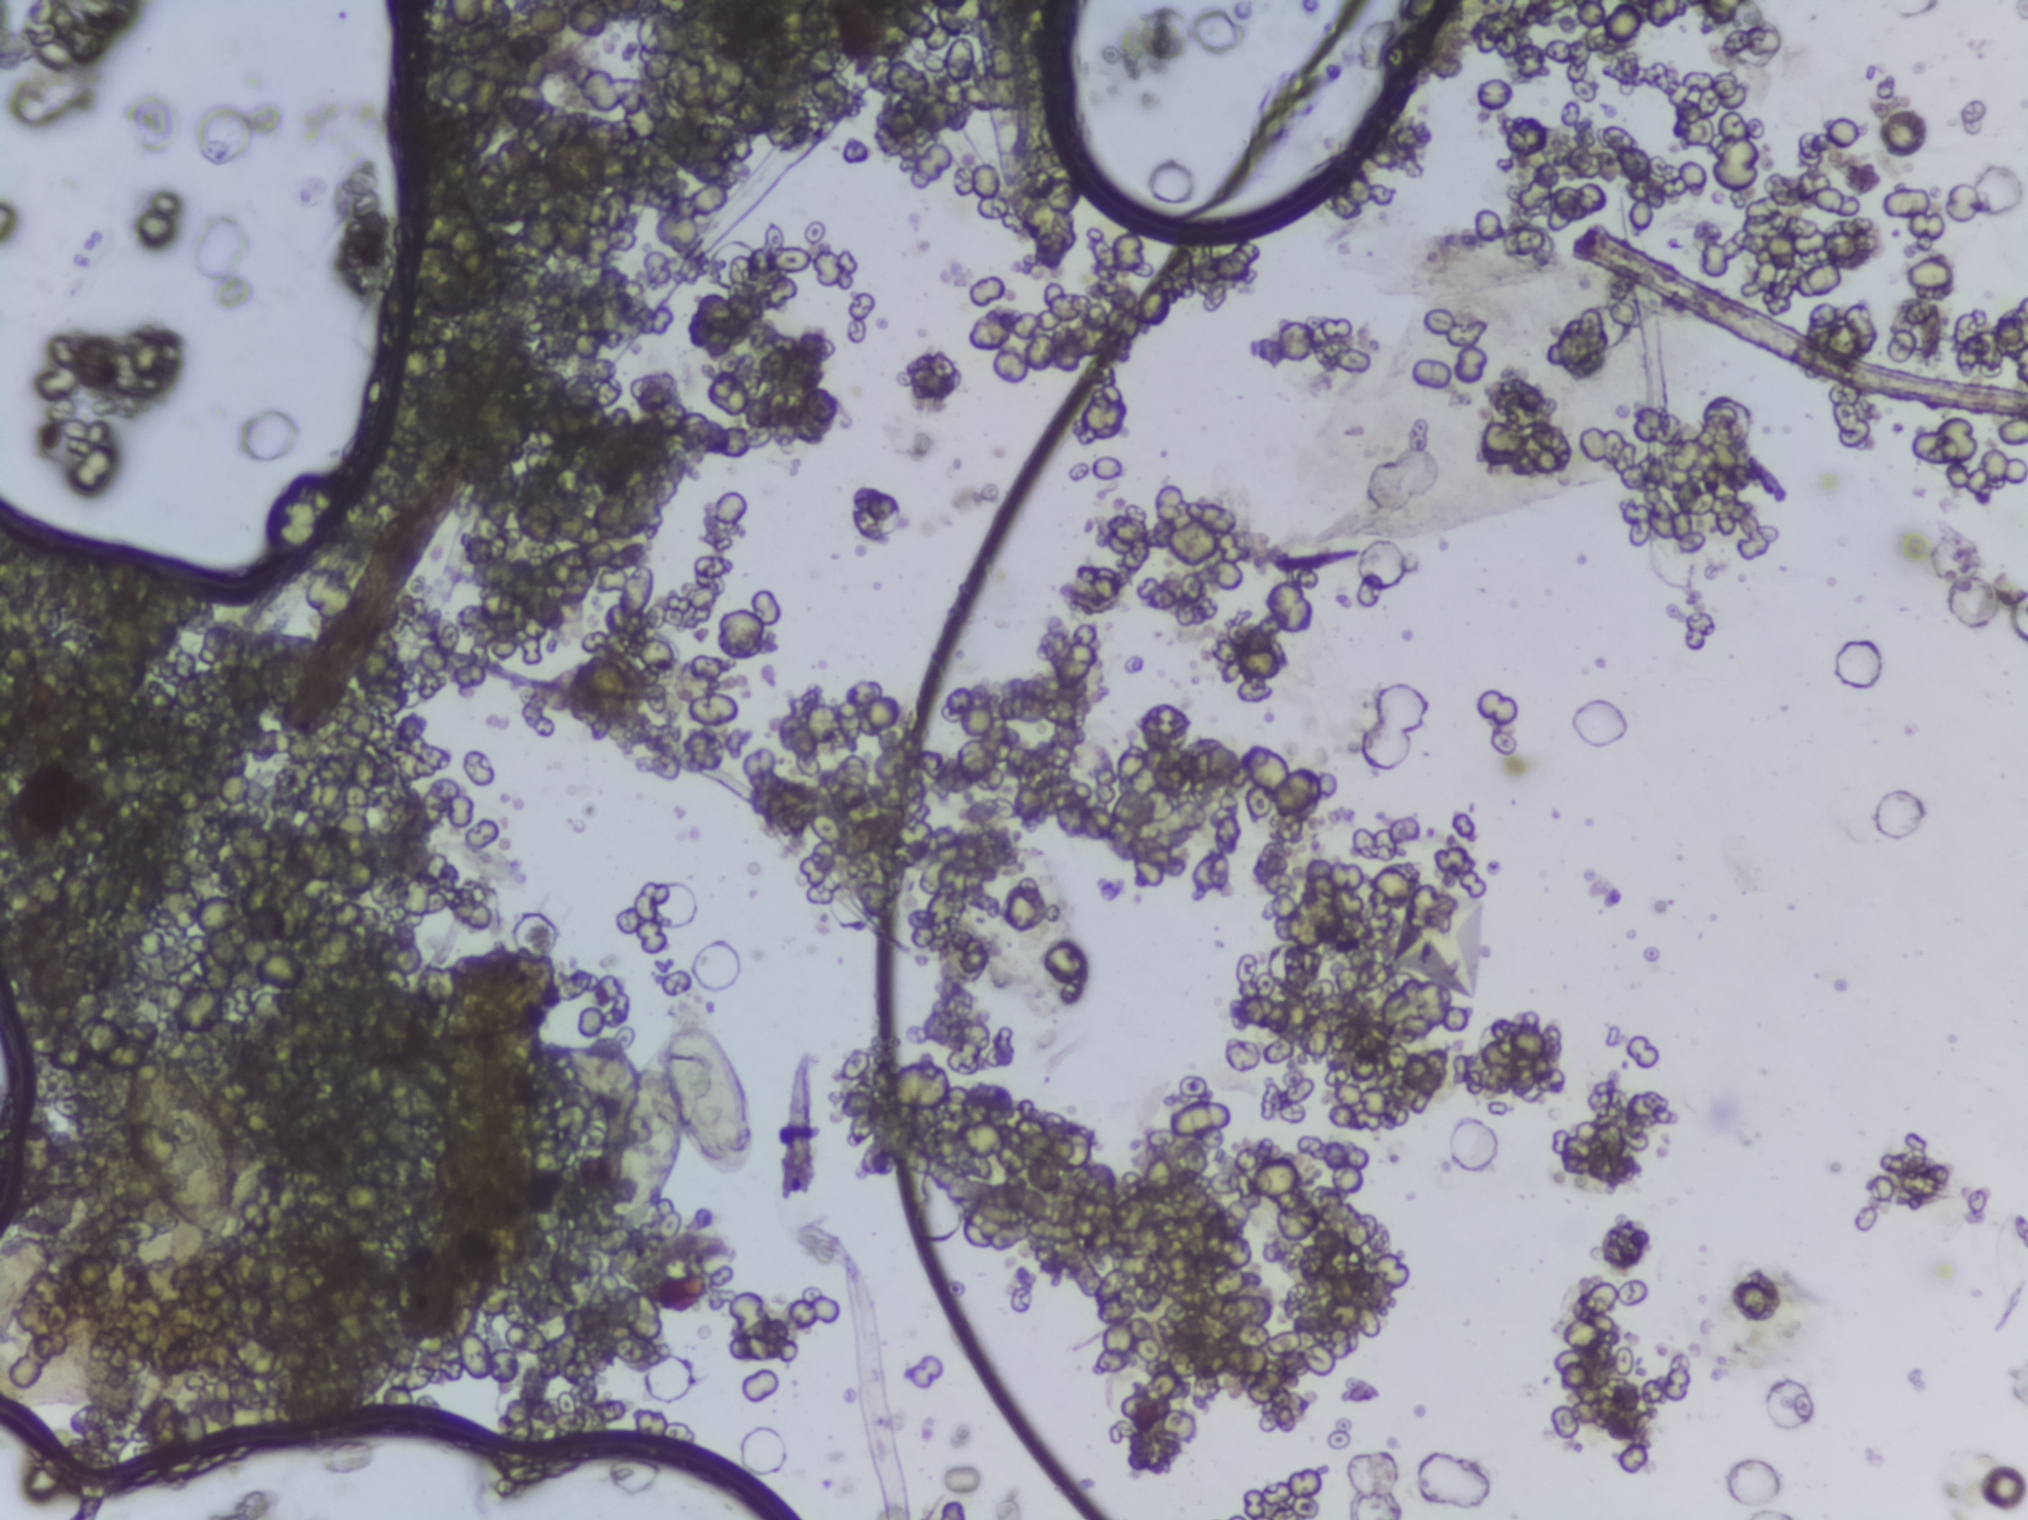
Urine filter membrane photographed through a 4× microscope objective.
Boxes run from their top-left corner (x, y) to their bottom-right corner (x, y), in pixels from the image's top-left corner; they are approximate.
The expert annotation outlines Schistosoma eggs at (0, 1233) to (55, 1336) (reaching the left edge of the frame); (118, 1041) to (238, 1245); (593, 1013) to (752, 1233). About 1.4% of the image's pixels are marked (the marked pixels themselves, not the boxes around them). A single outlined area may contain several eggs.